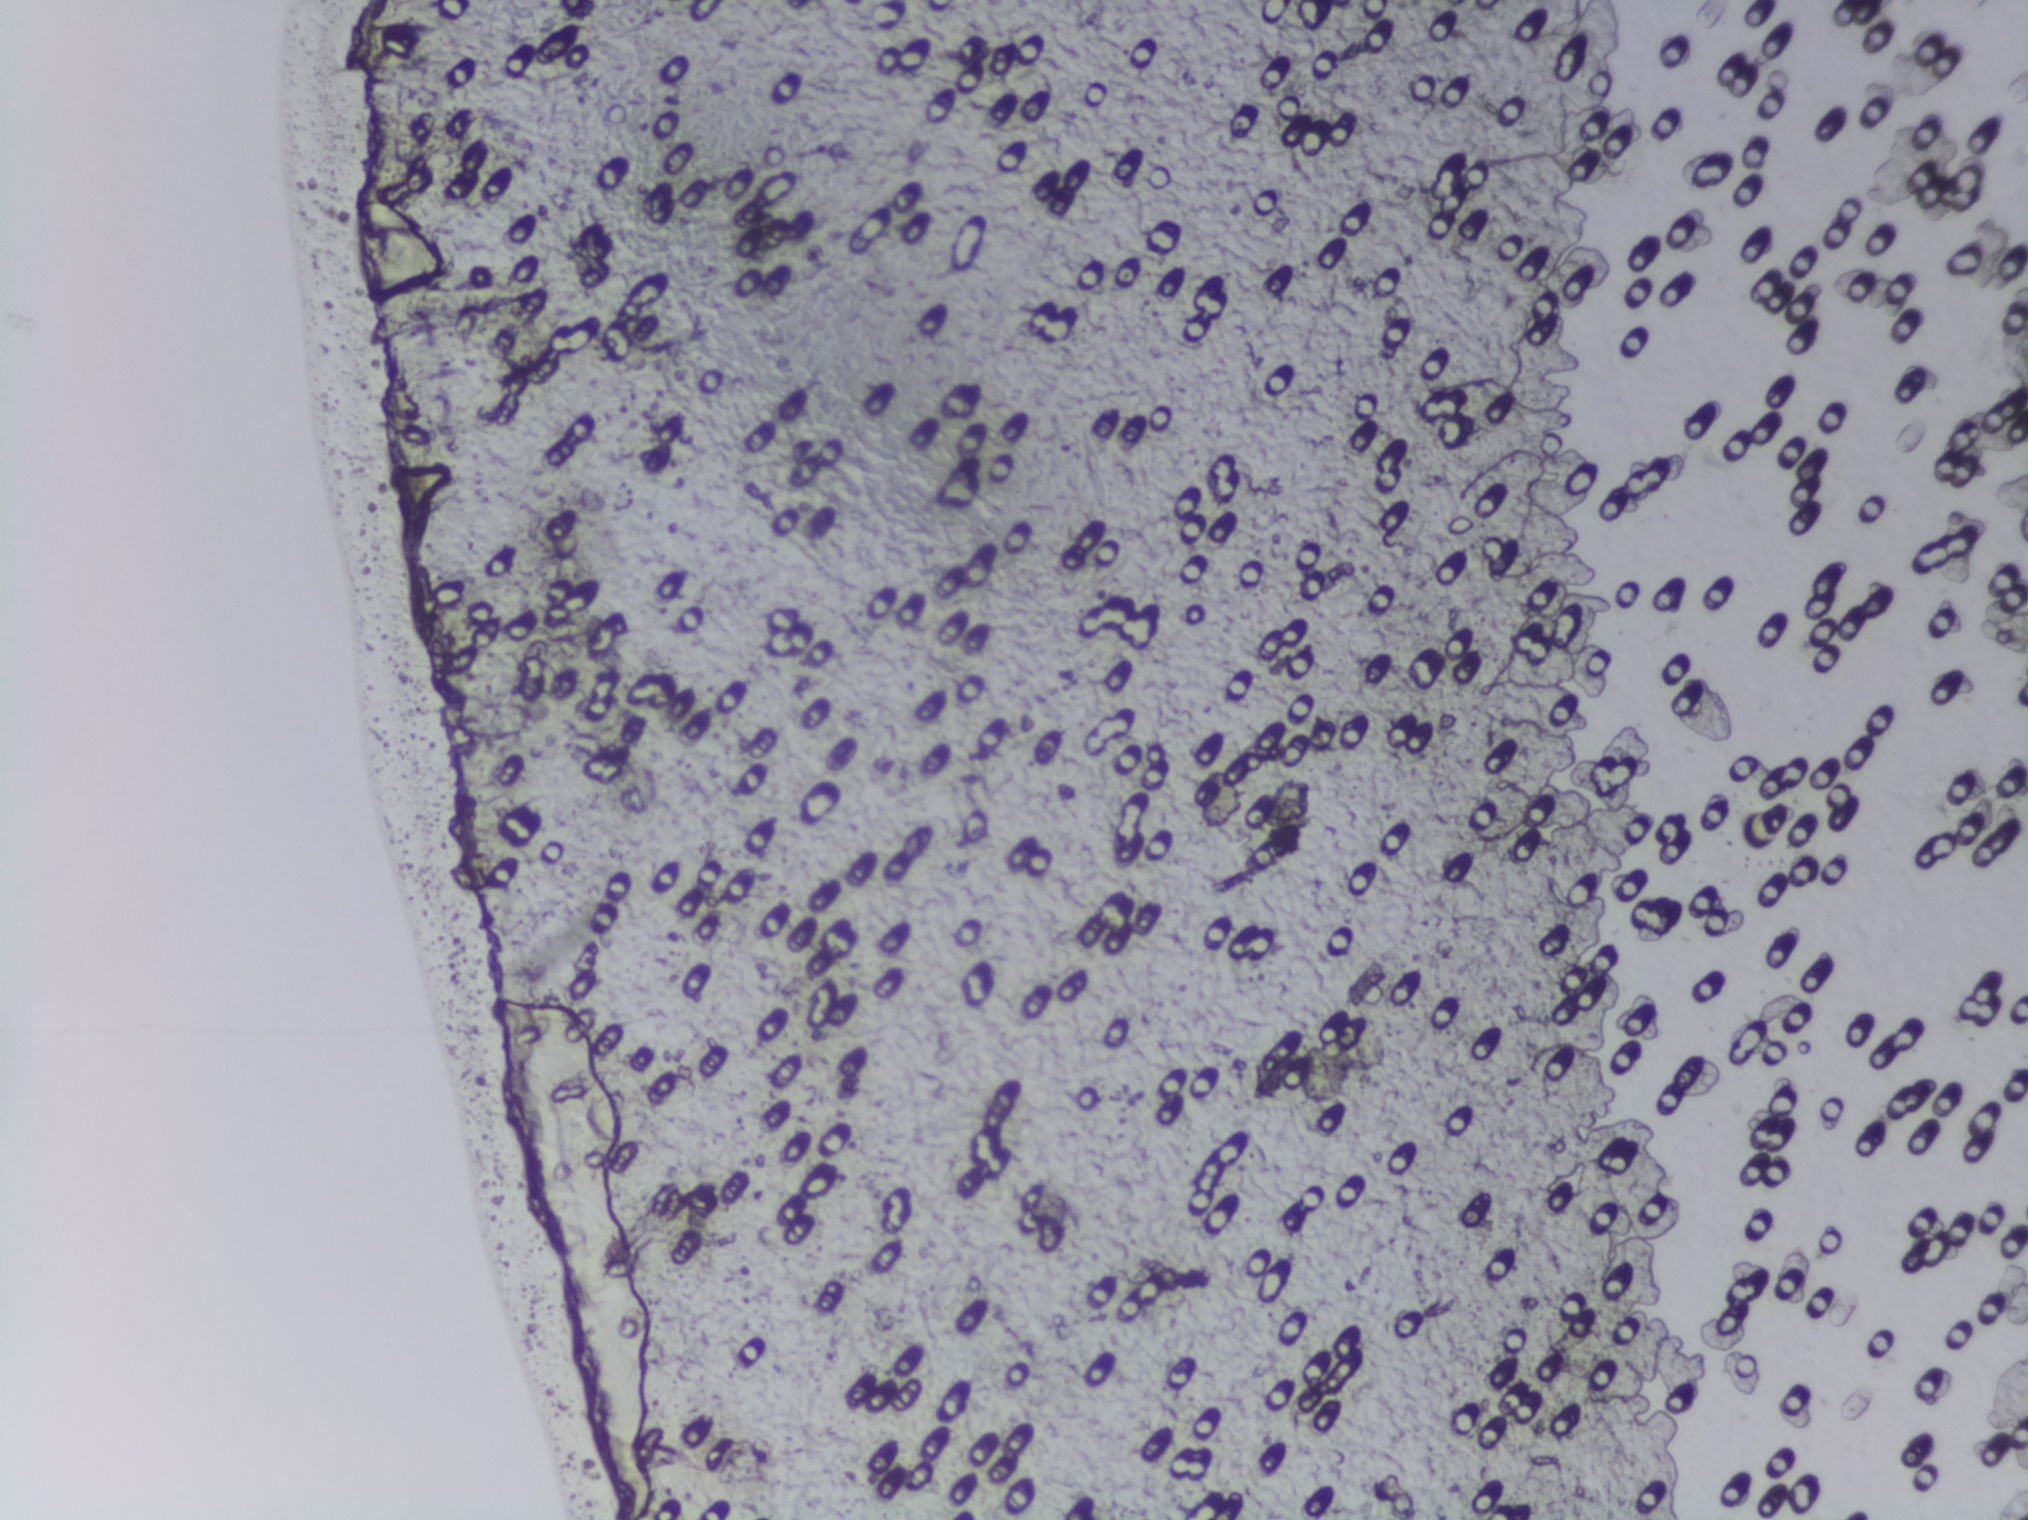
Urine filtration membrane under a 4× objective, photographed by an automated digital microscope. Field of view: about 1.5 mm wide and 1.1 mm high.
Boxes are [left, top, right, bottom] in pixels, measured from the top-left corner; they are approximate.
The expert annotation marks no Schistosoma egg in this field of view.